One field of view of a urine filter membrane, 4× objective, 2028 × 1520 pixels.
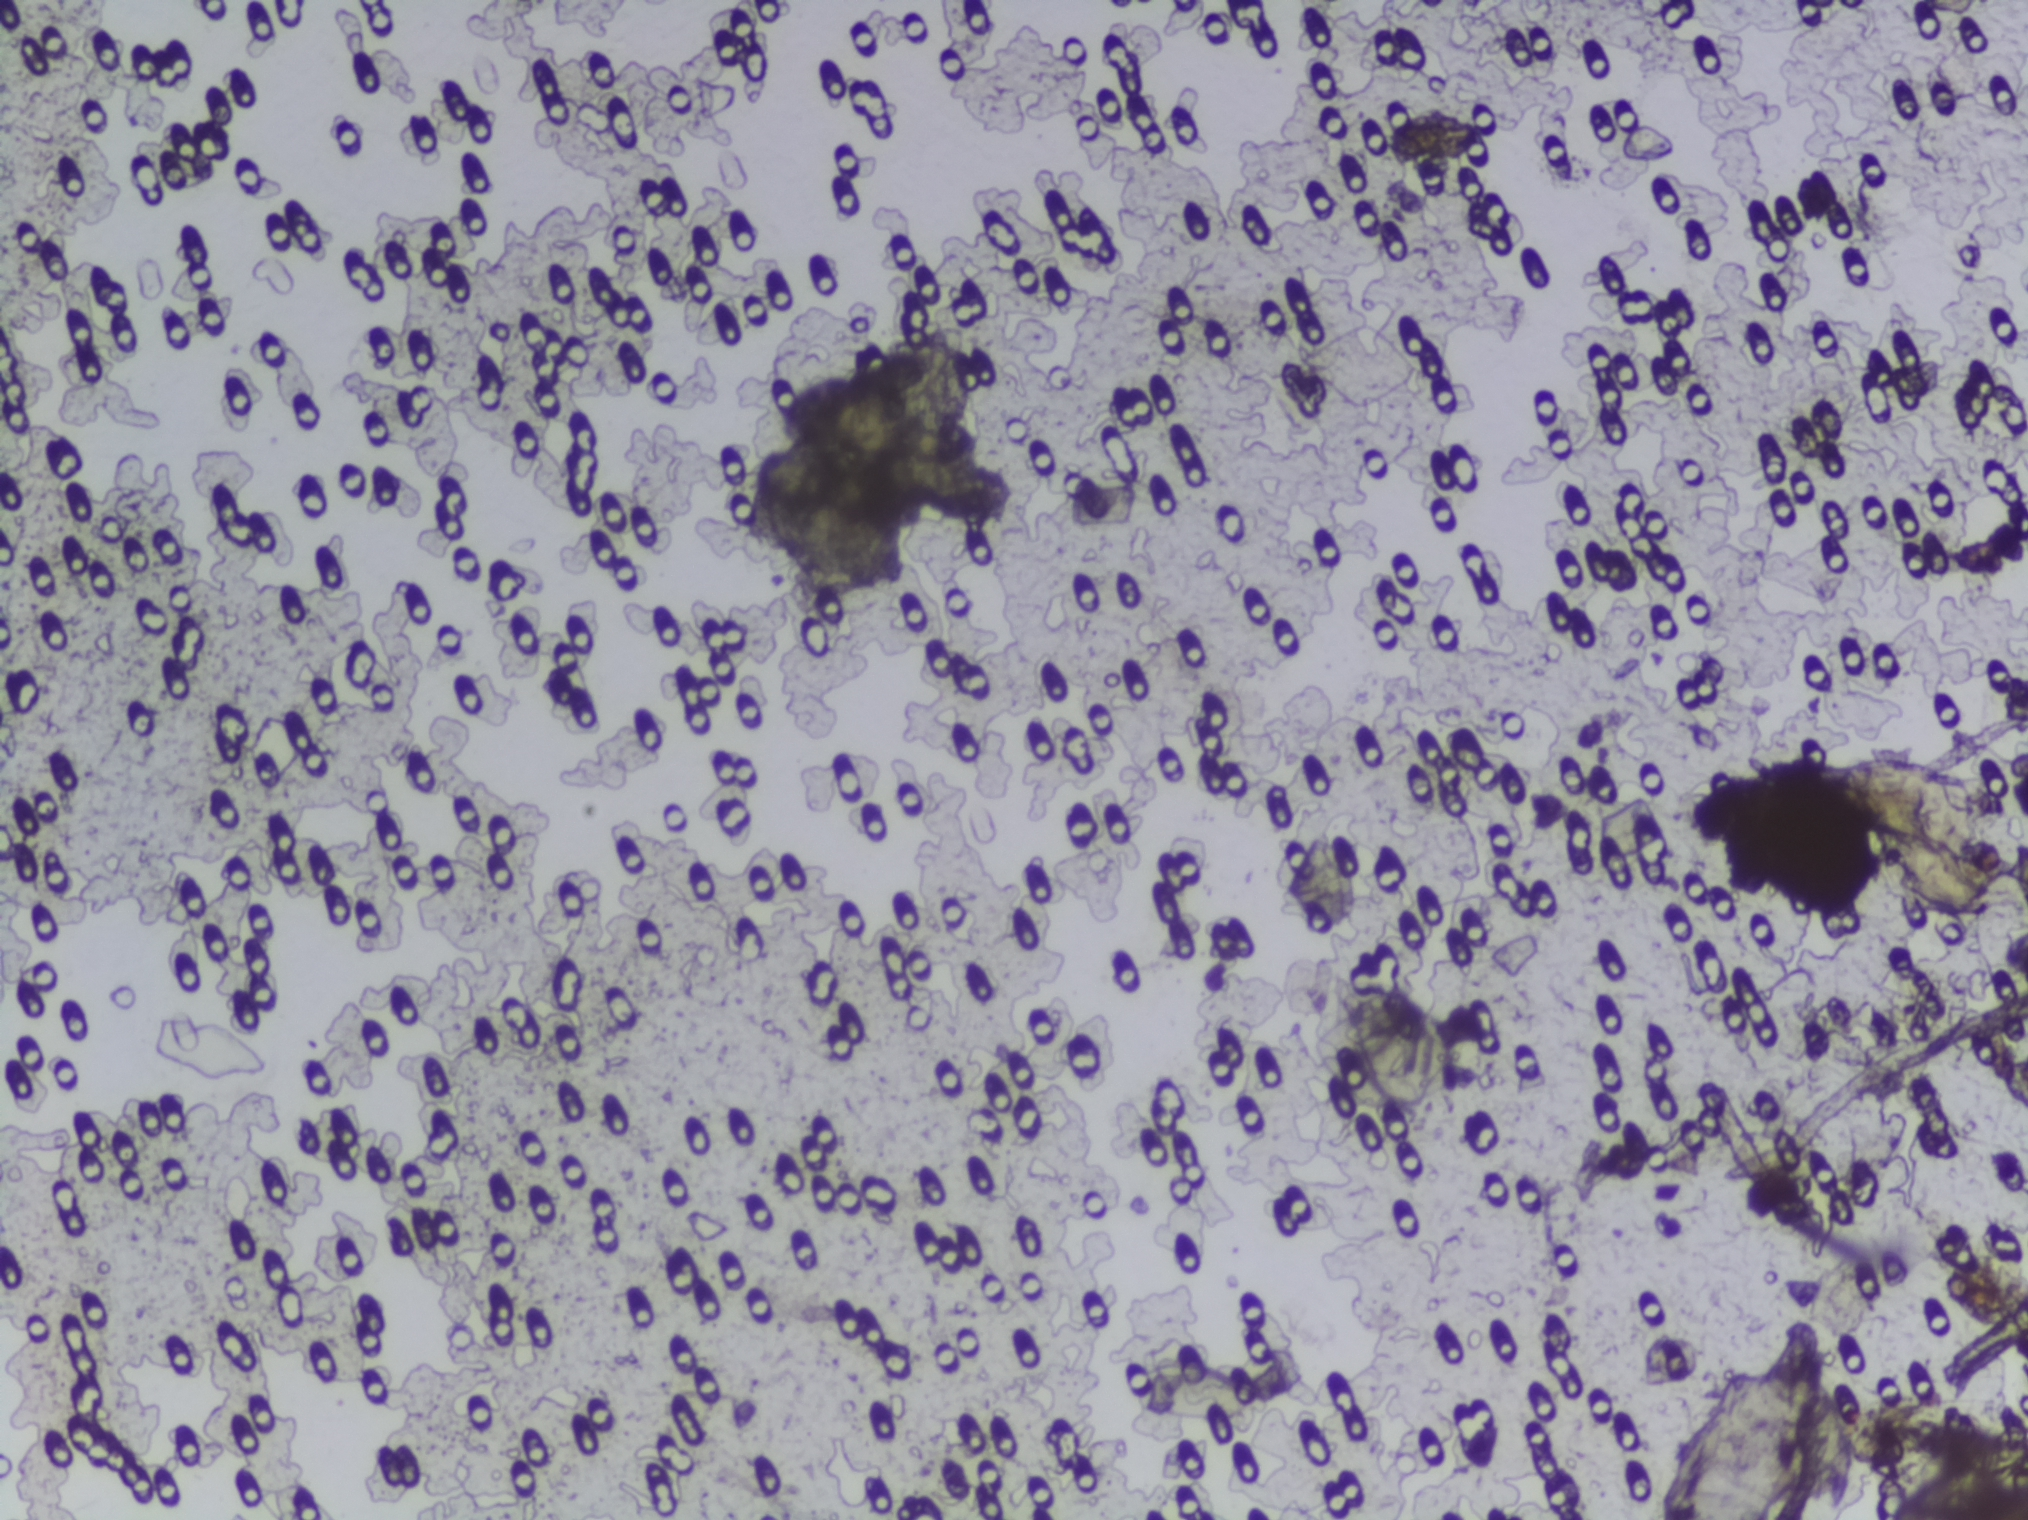
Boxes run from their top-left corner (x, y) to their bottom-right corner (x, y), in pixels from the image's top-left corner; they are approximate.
No area of this image was outlined as a Schistosoma egg.